Photograph from an automated digital microscope: urine filter membrane, 4× objective. Field of view: about 1.5 mm wide and 1.1 mm high.
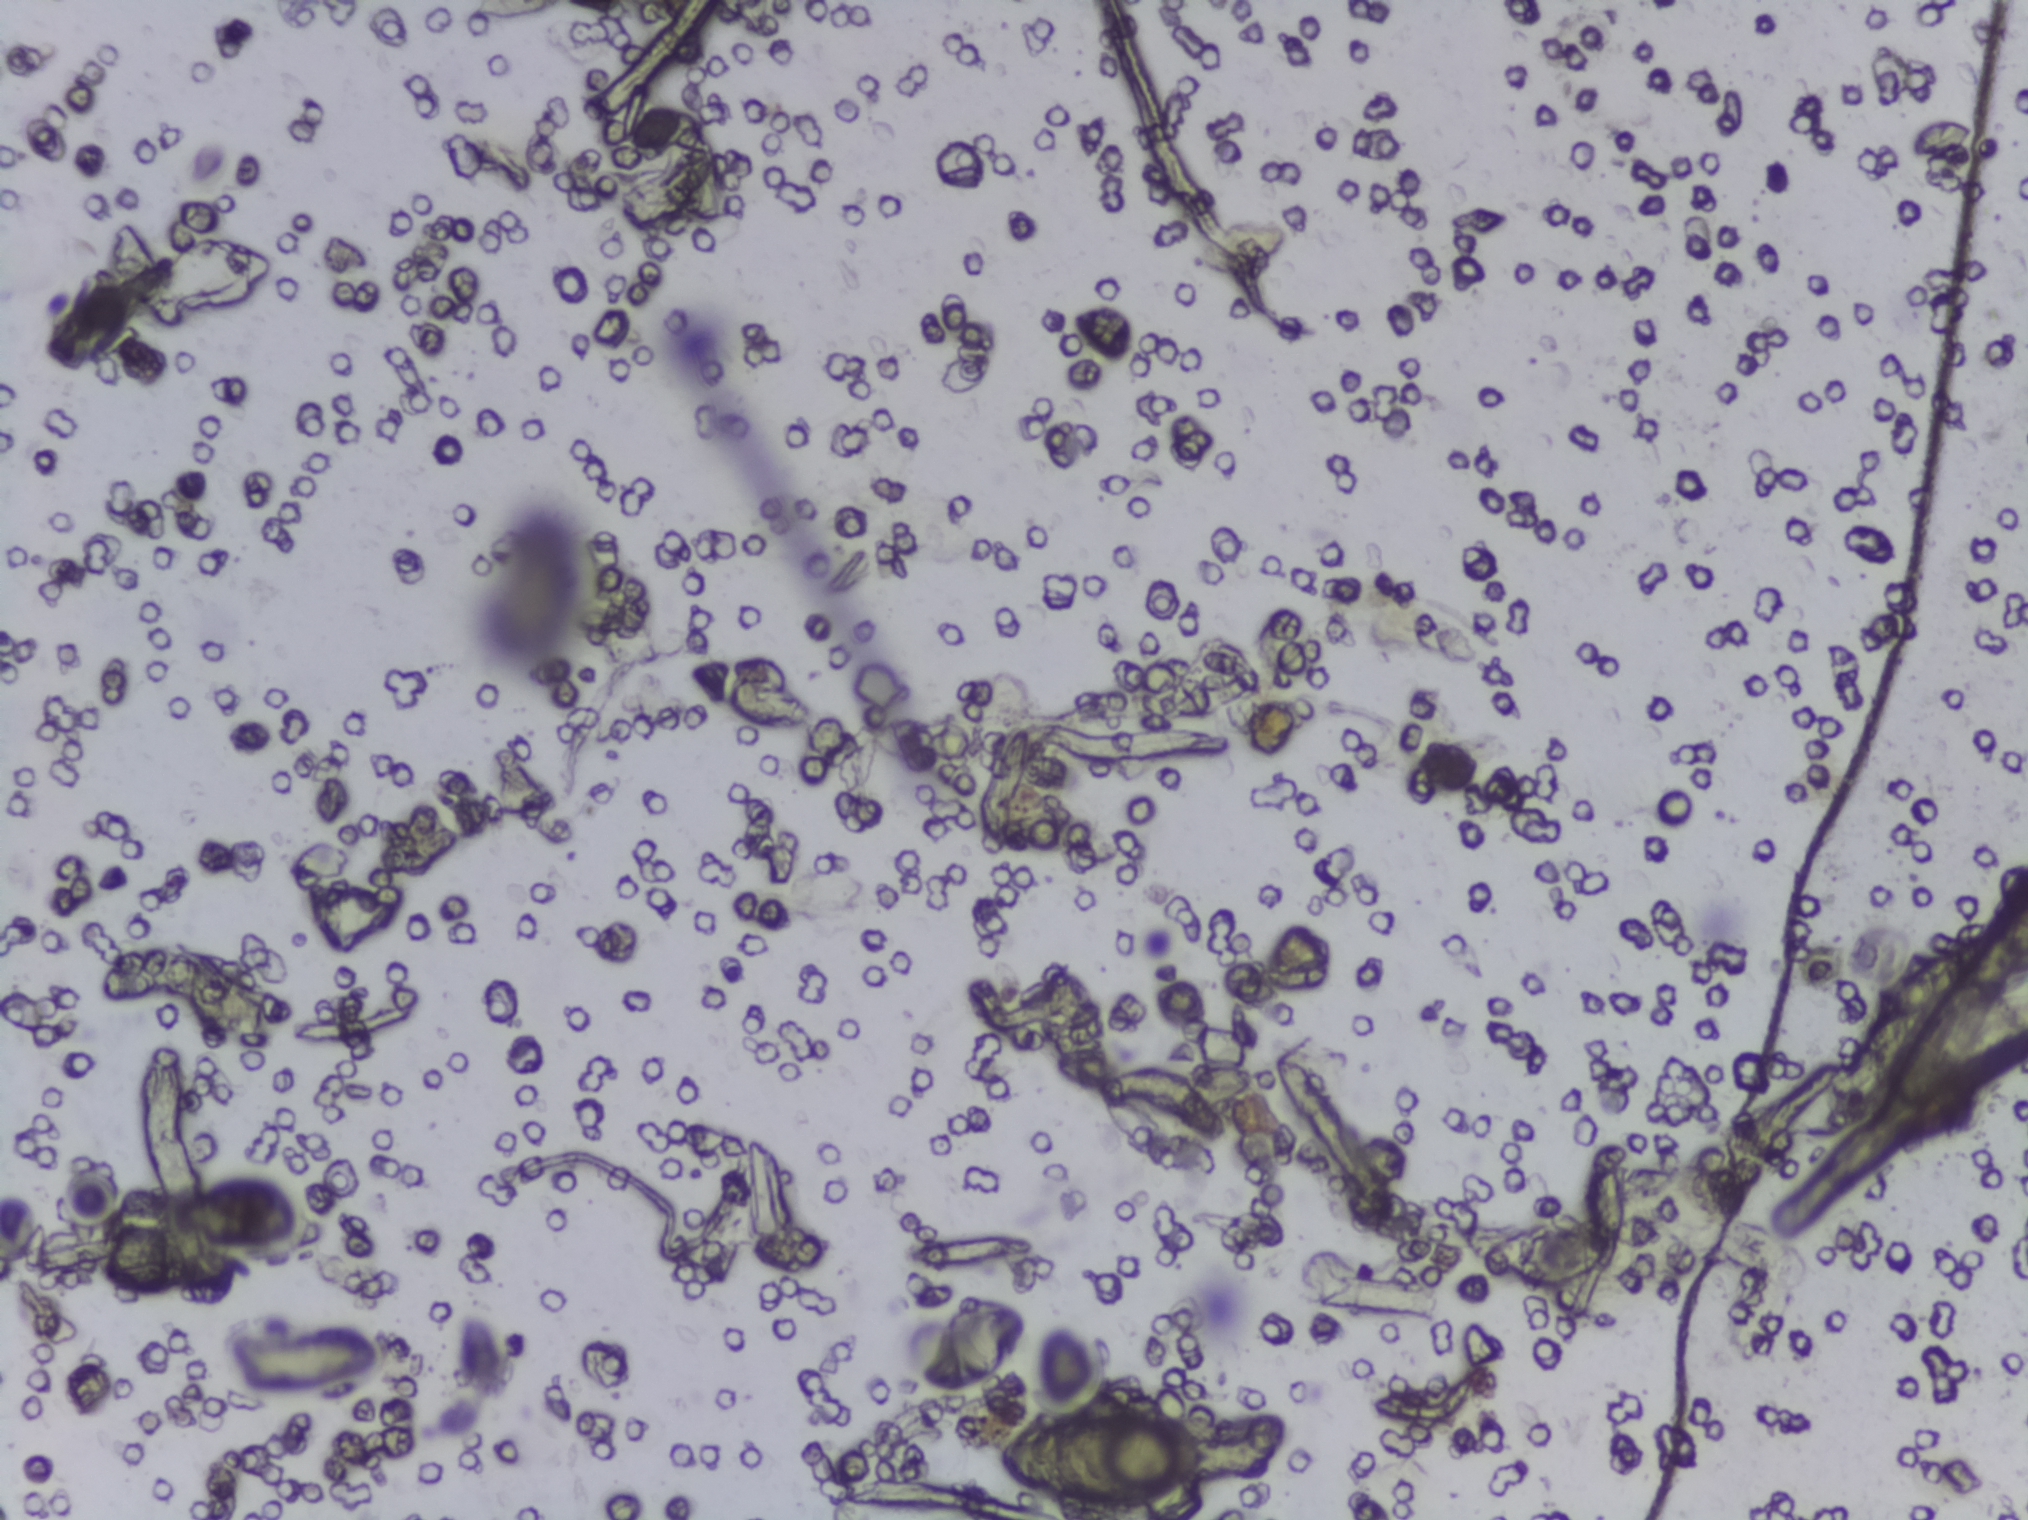
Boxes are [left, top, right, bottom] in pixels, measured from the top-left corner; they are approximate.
One area of this image is outlined as Schistosoma eggs: [989, 1403, 1212, 1512]. Eggs that touch can end up inside the same outlined area.